Urine filtration membrane under a 4× objective, photographed by an automated digital microscope. The field of view is about 1.5 mm × 1.1 mm.
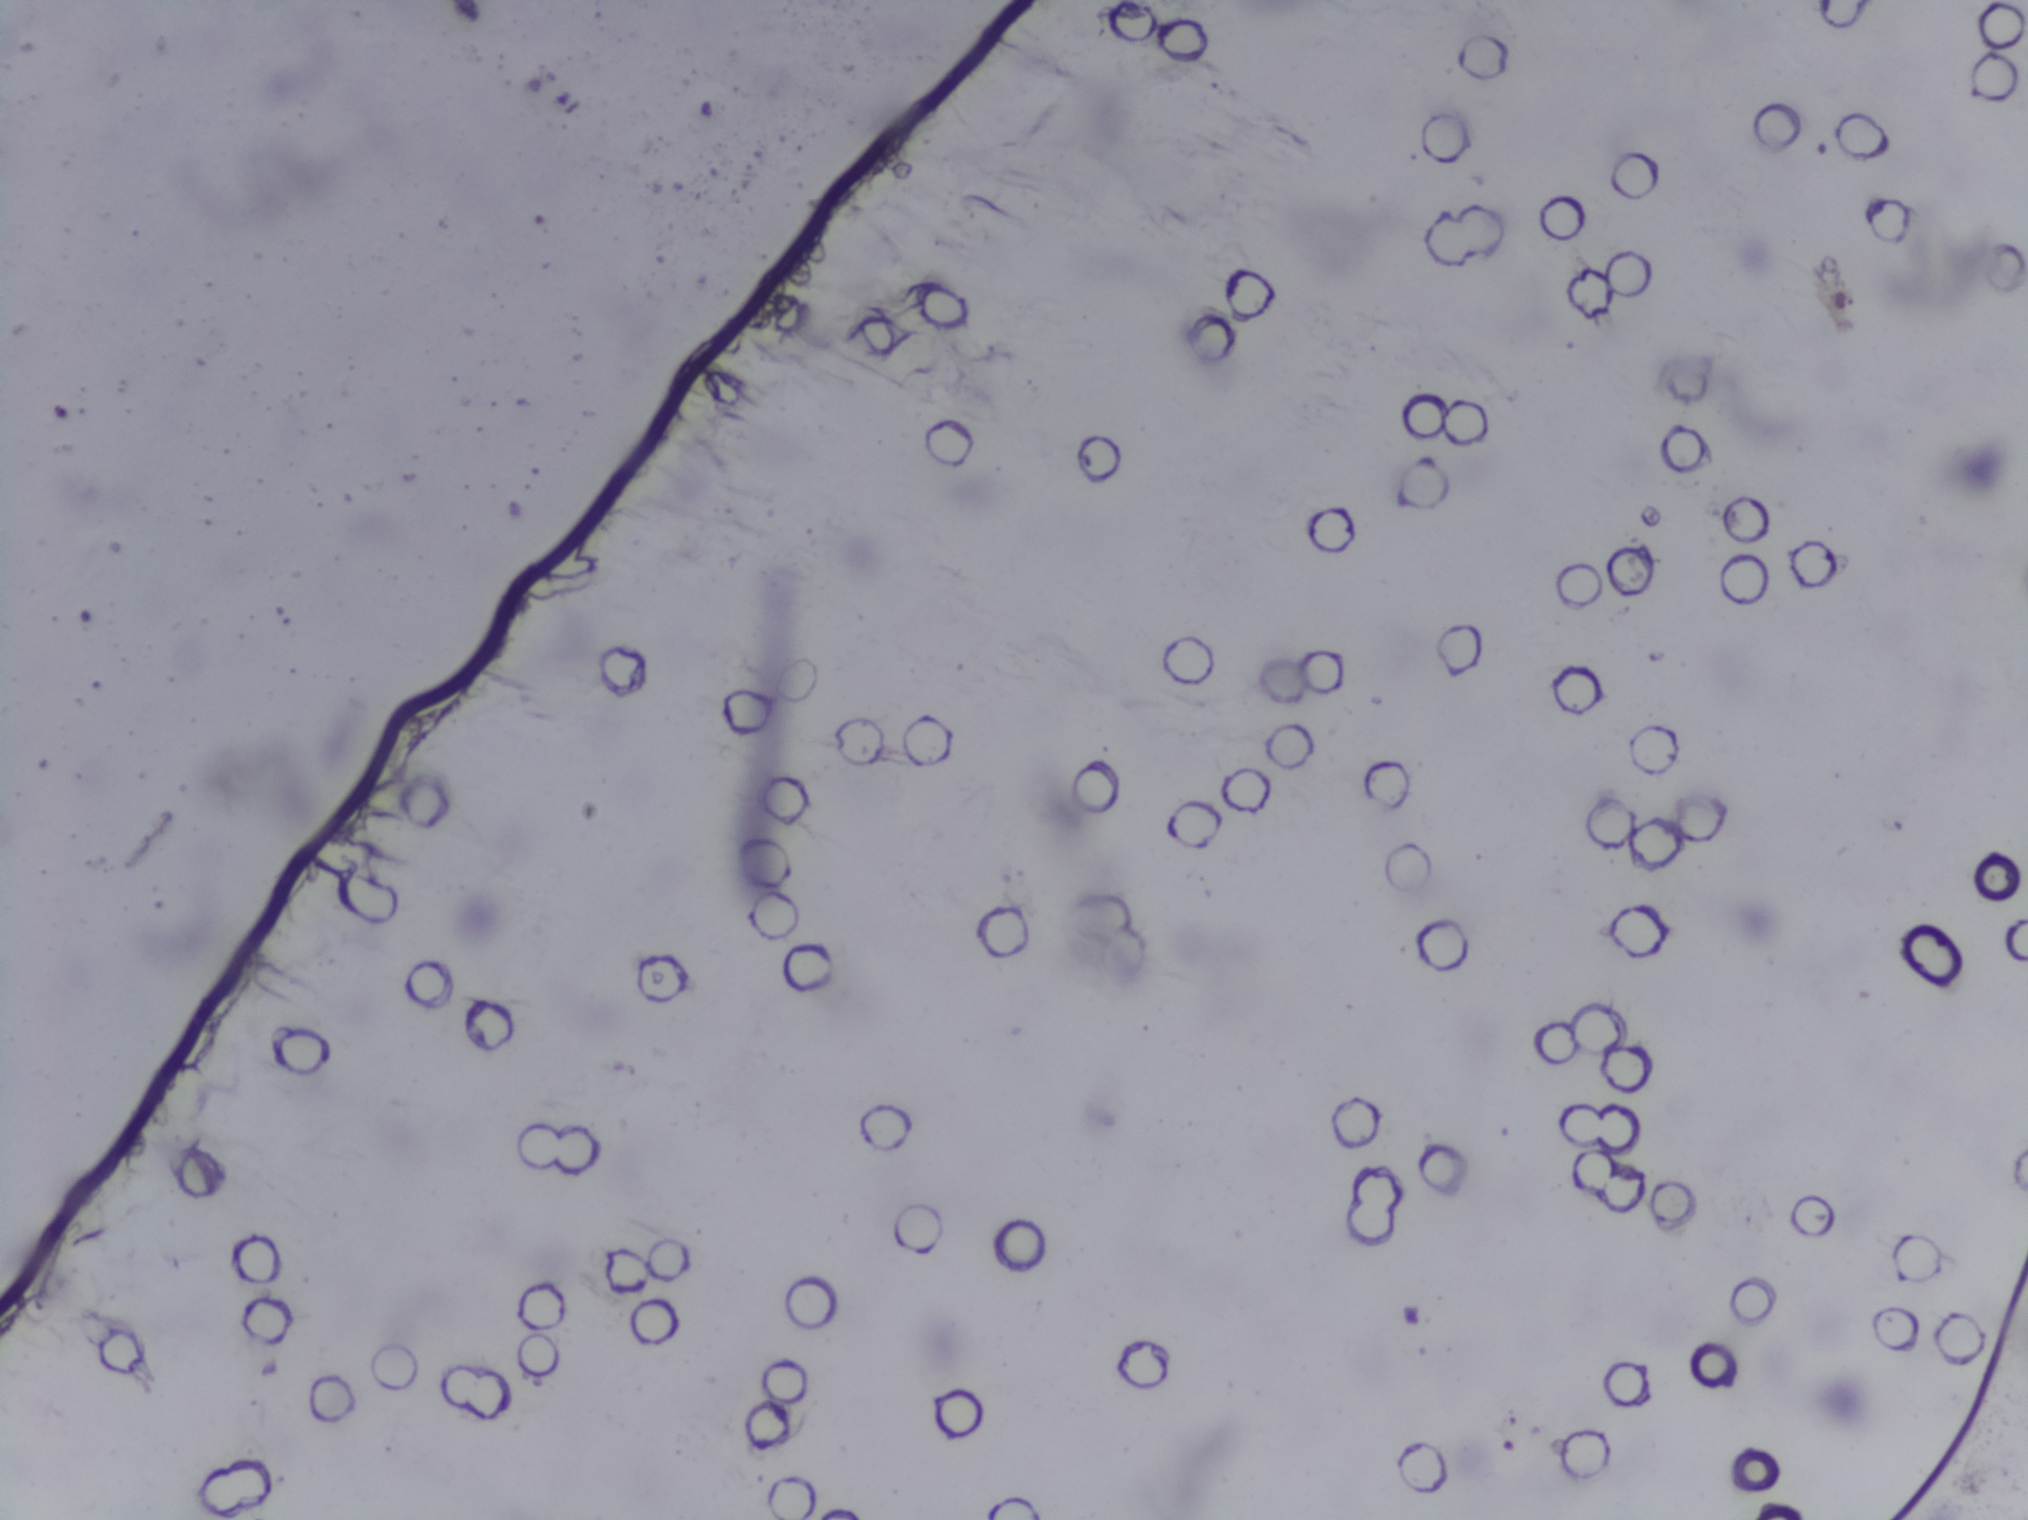
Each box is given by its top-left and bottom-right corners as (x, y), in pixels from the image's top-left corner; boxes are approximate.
The expert annotation outlines no Schistosoma egg in this image.